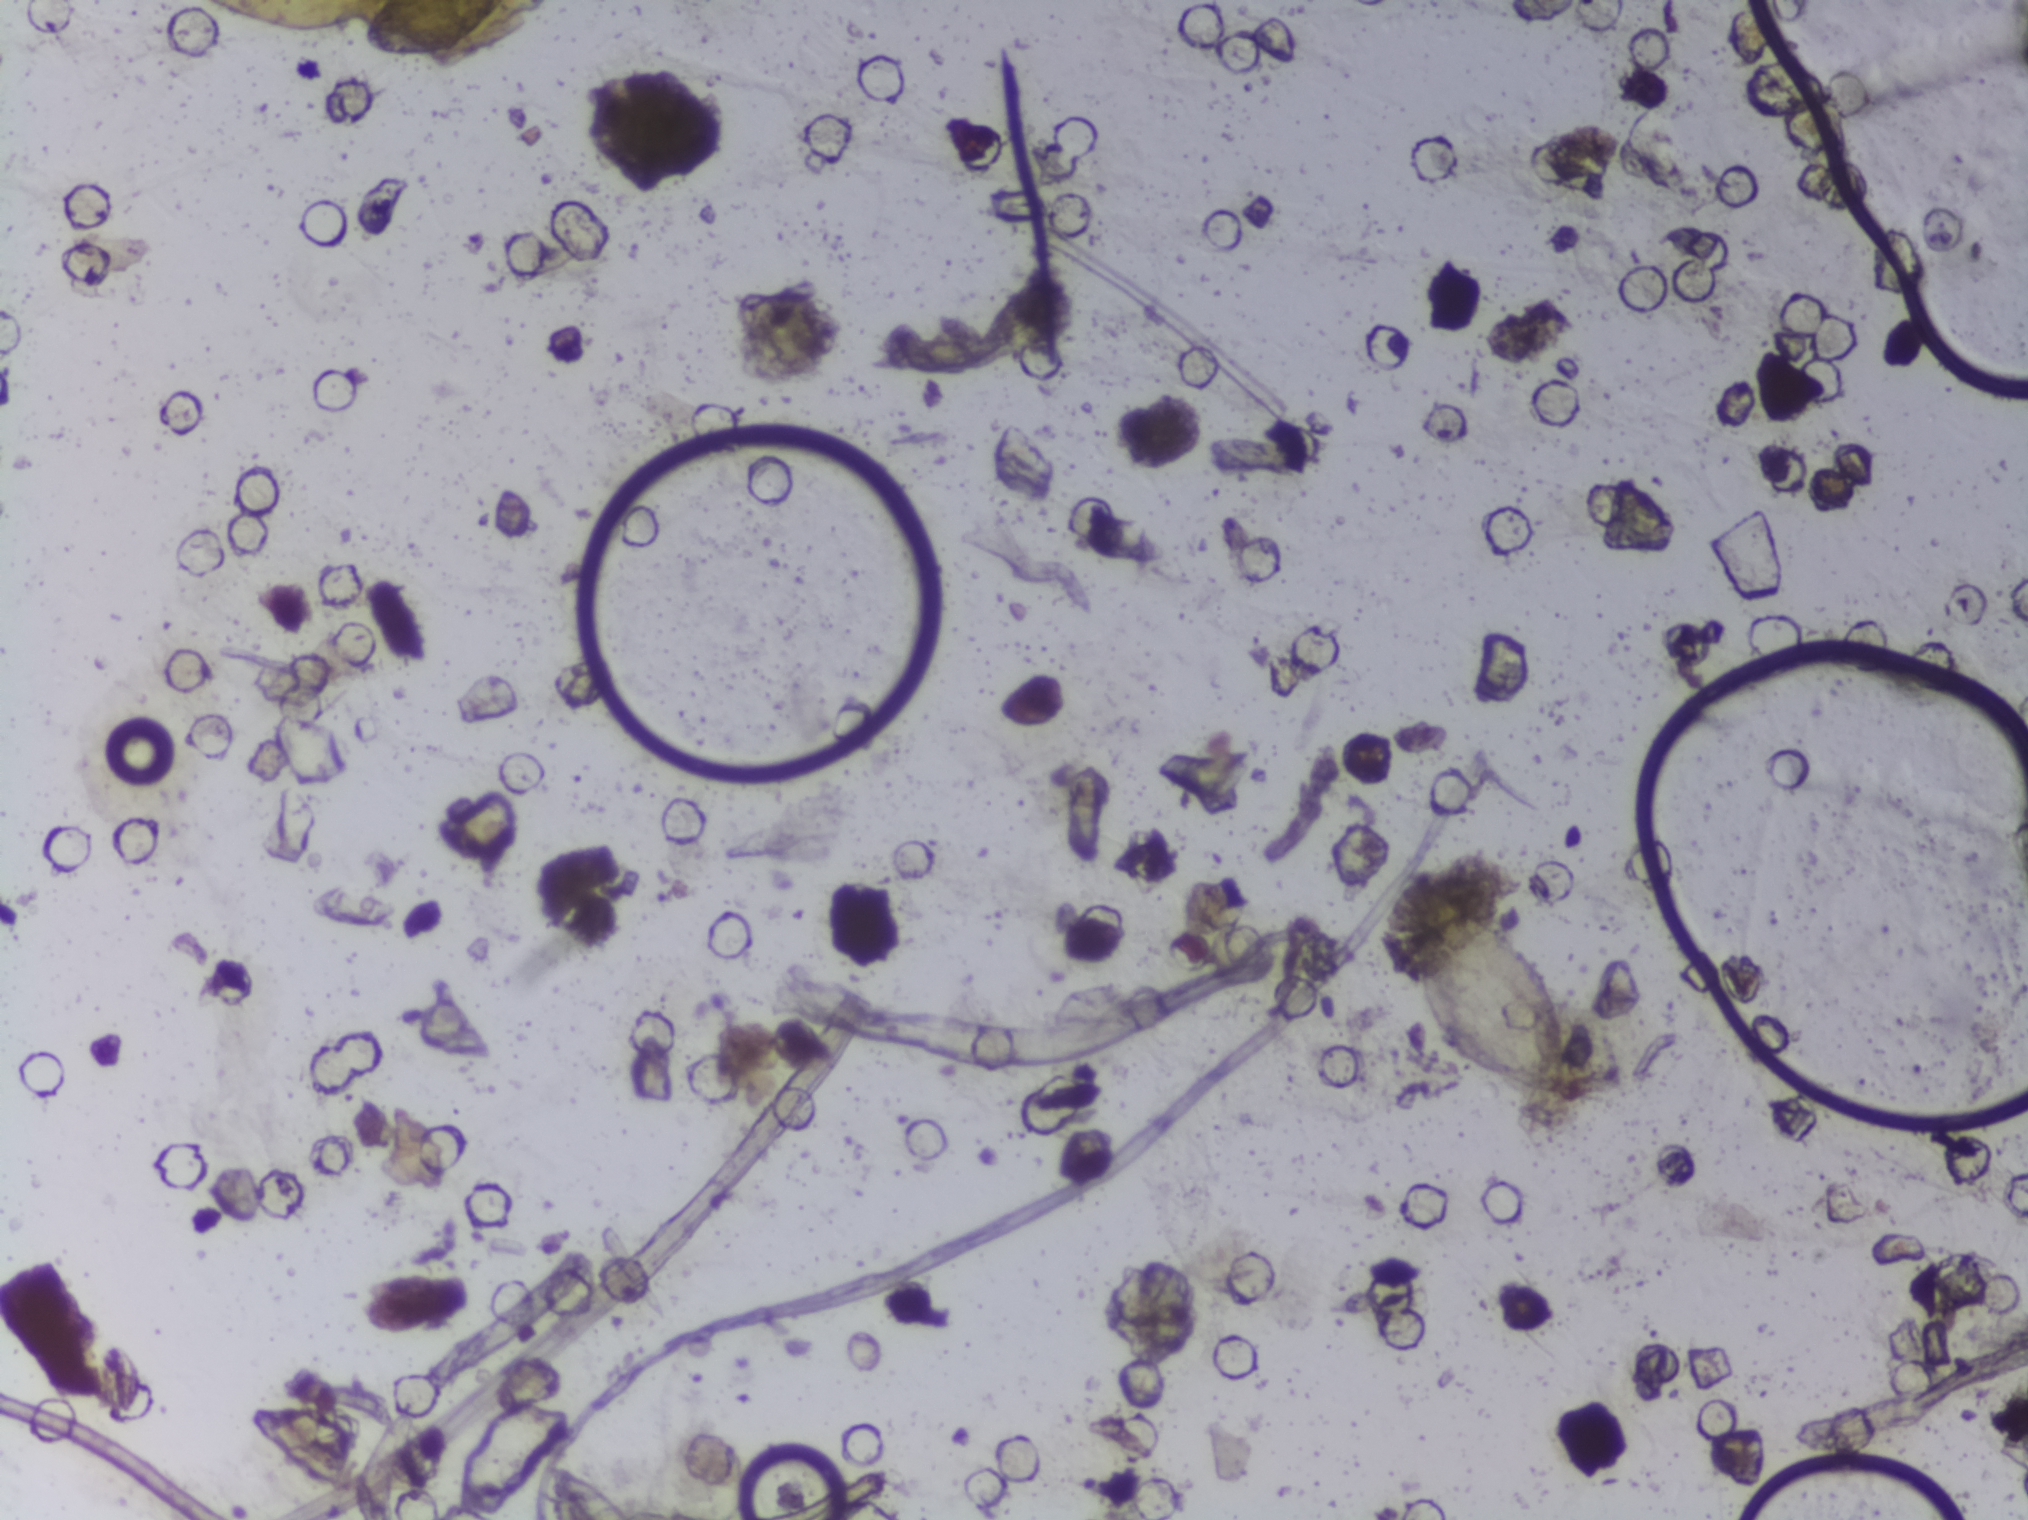
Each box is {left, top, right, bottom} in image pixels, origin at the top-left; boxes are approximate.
Schistosoma eggs are outlined in three areas of this image, listed from left to right: {361, 0, 508, 59} (reaching the top edge of the frame); {543, 1466, 629, 1519} (reaching the bottom edge of the frame); {1408, 870, 1579, 1100}. Eggs that touch can end up inside the same outlined area.
Microscope photograph (4× objective) of a membrane that a urine sample was filtered through. Field of view: about 1.5 mm wide and 1.1 mm high.